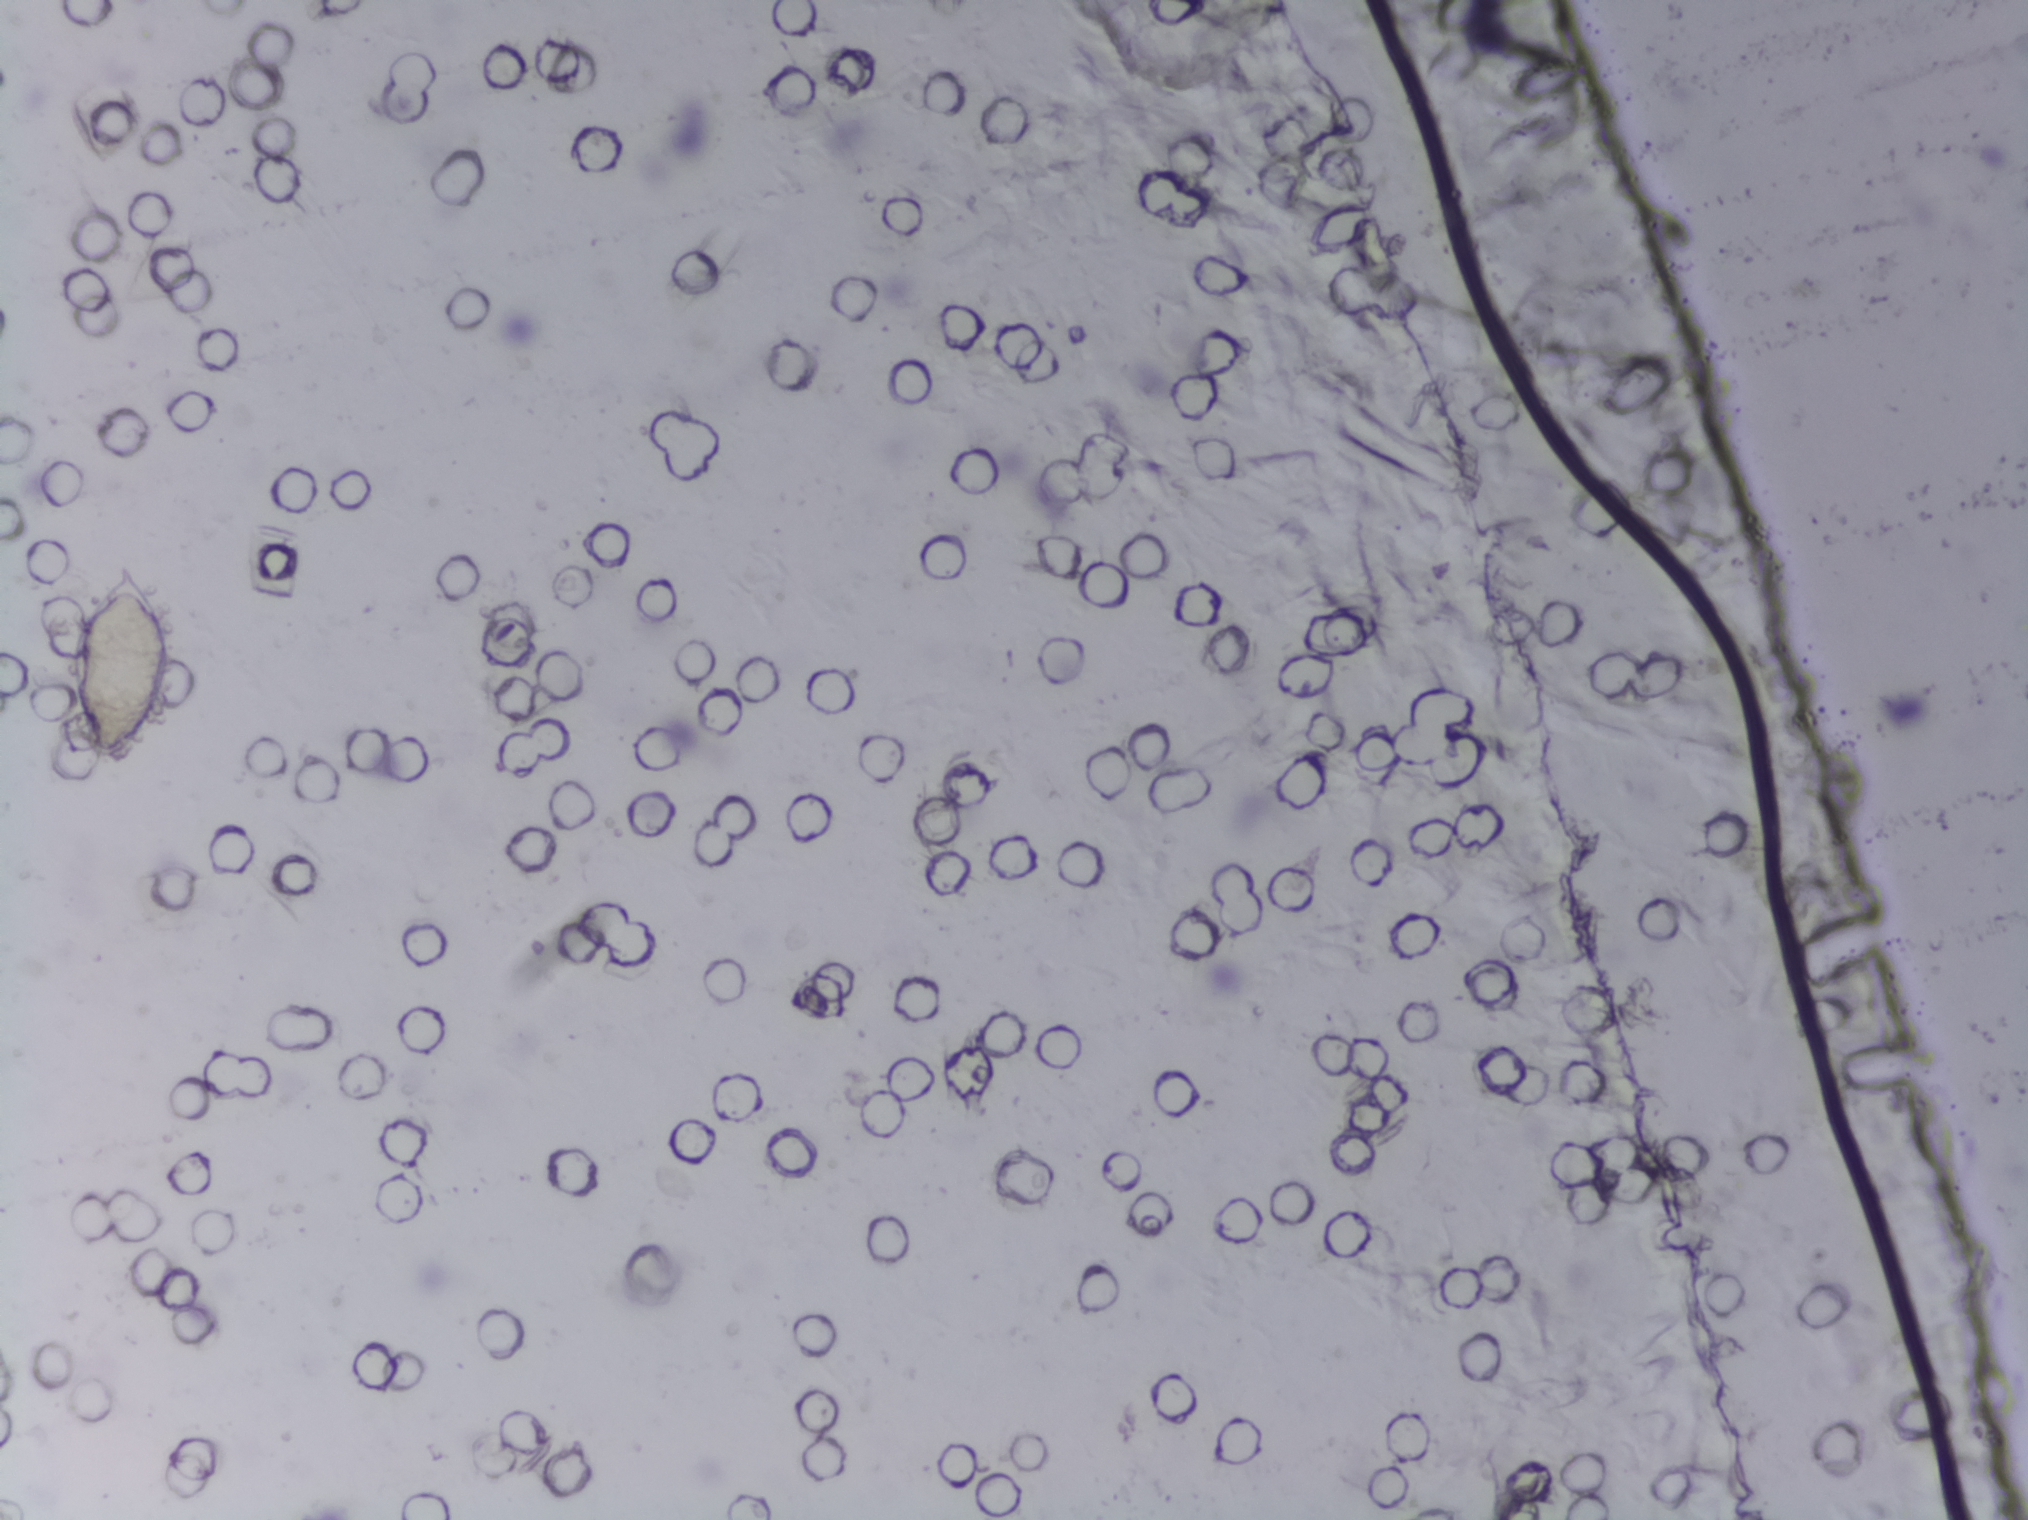
Urine filter membrane photographed through a 4× microscope objective. Field of view: about 1.5 mm wide and 1.1 mm high.
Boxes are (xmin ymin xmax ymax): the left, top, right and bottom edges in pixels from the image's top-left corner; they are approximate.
Schistosoma eggs are outlined in one area of this image: (xmin=71 ymin=560 xmax=168 ymax=767). Eggs that touch can end up inside the same outlined area.